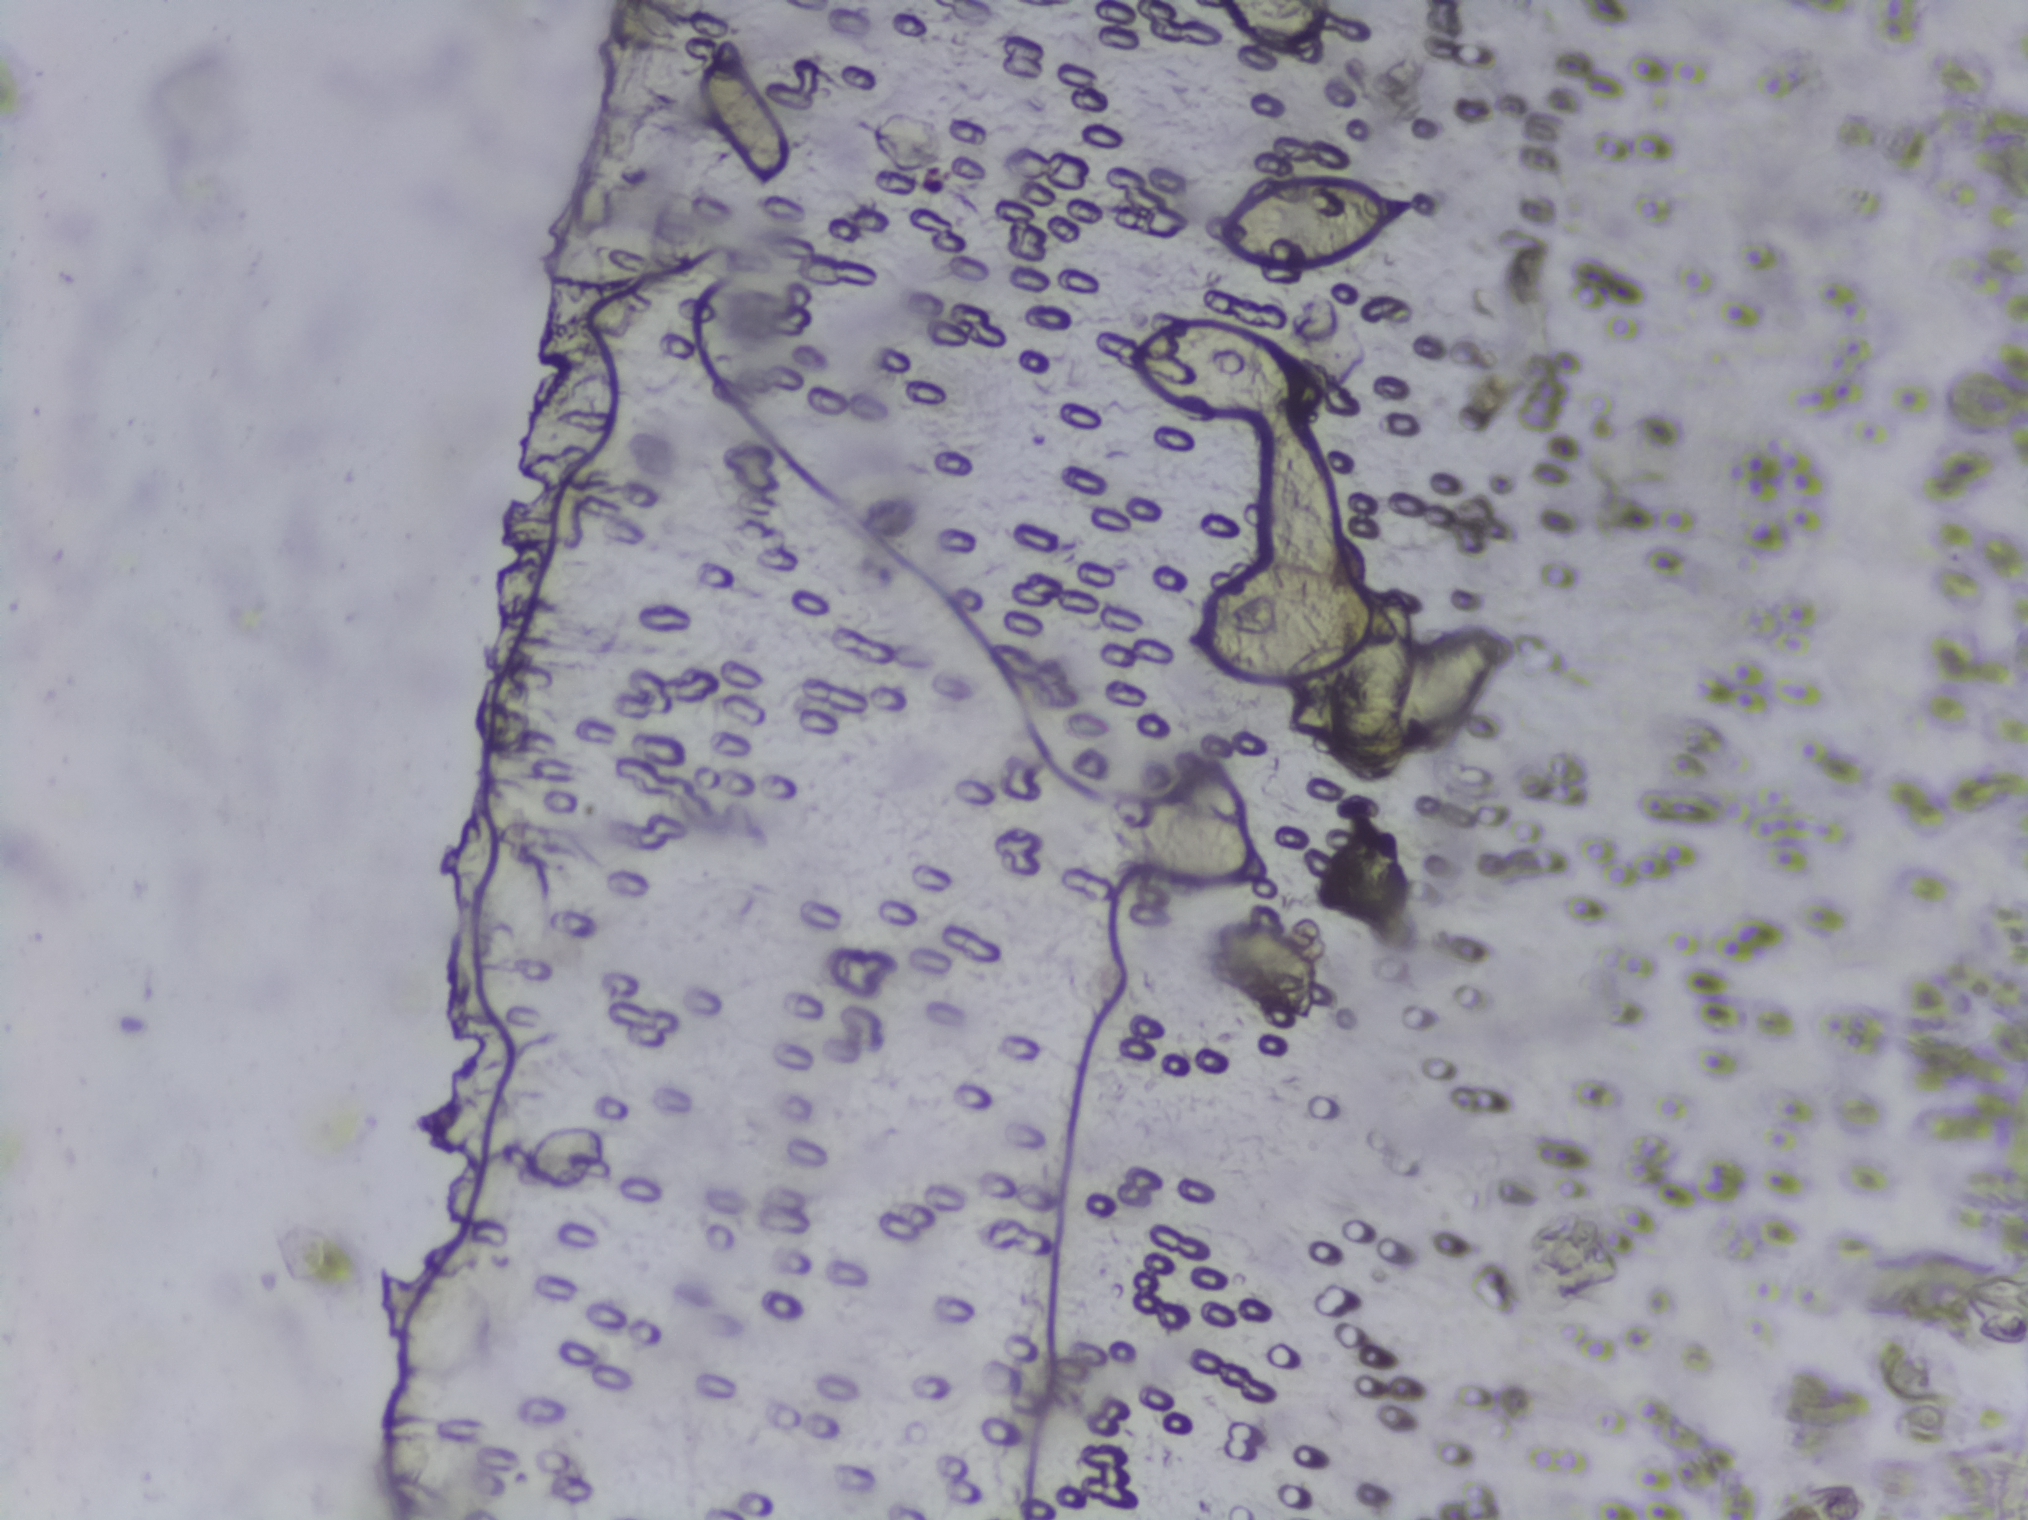
Urine filter membrane photographed through a 4× microscope objective. The field of view is about 1.5 mm × 1.1 mm.
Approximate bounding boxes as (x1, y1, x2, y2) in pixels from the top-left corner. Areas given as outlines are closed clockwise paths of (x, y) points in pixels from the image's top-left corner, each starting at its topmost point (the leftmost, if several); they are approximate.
Areas outlined as Schistosoma eggs, left to right:
1. box (1085, 794, 1287, 890)
2. box (1113, 330, 1321, 419)
3. outline (1378, 576), (1413, 602), (1418, 640), (1480, 614), (1499, 617), (1505, 628), (1500, 669), (1472, 708), (1436, 742), (1403, 750), (1397, 780), (1389, 786), (1358, 782), (1336, 753), (1286, 736), (1287, 708), (1324, 685), (1331, 649), (1213, 650), (1176, 641), (1180, 632), (1257, 593), (1353, 601), (1357, 588)
4. box (1219, 185, 1417, 267)
A single outlined area may contain several eggs.